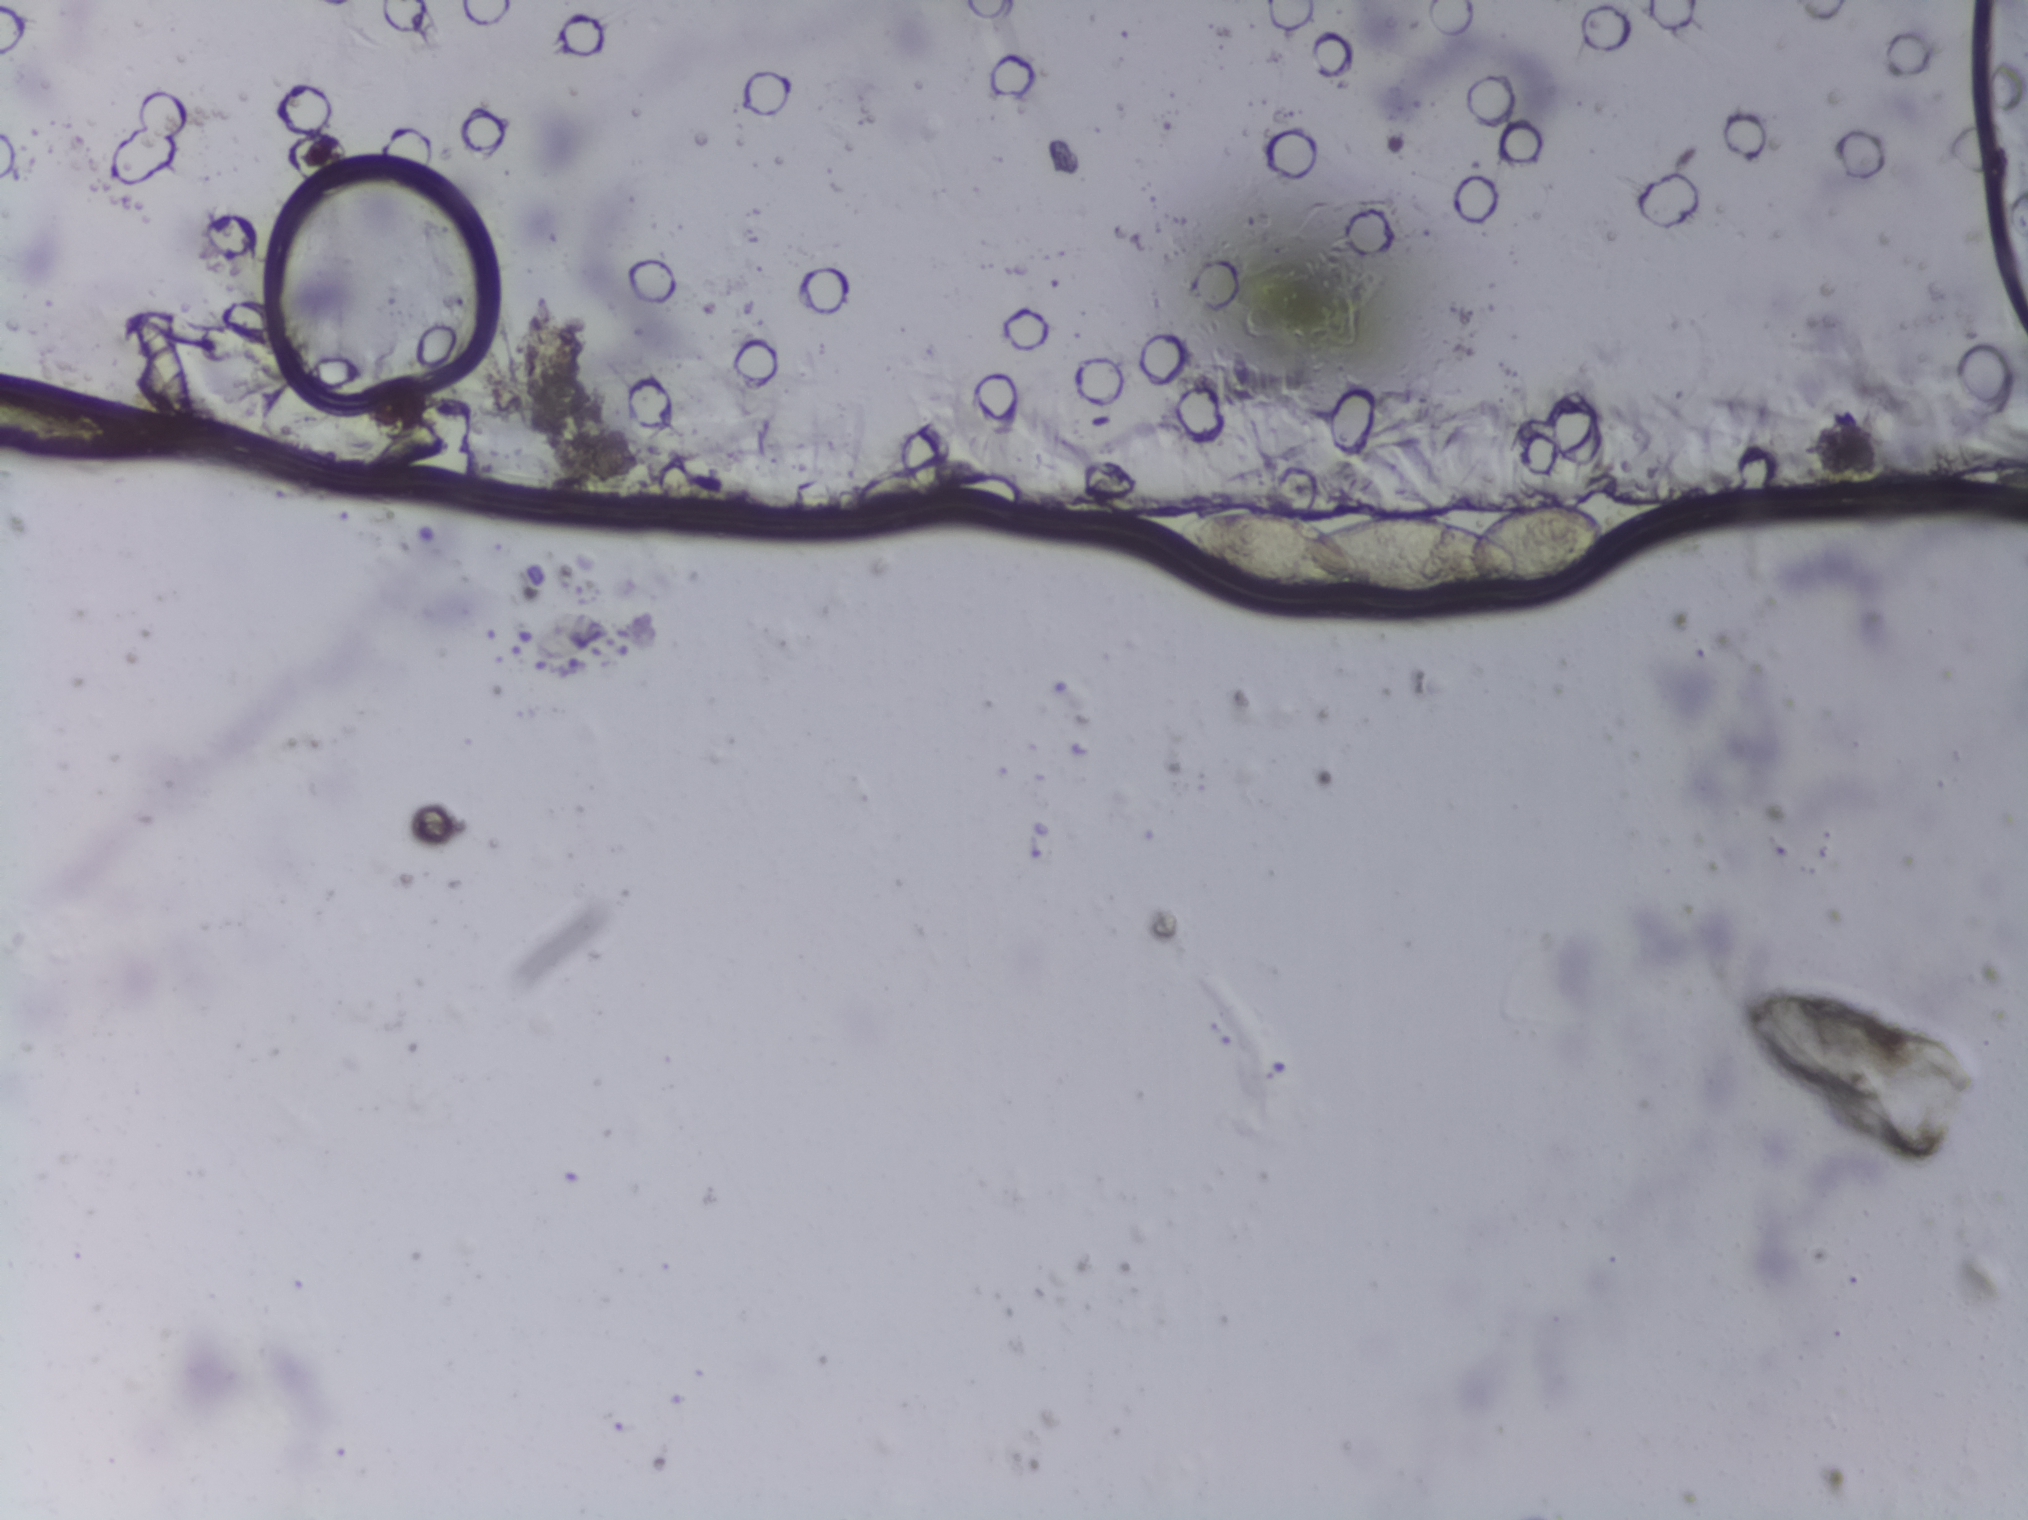
Photomicrograph of a urine filtration membrane, 4× objective.
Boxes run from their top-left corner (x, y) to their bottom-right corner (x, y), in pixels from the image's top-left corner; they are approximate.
Schistosoma egg areas, outlined: (1166, 500) to (1608, 600). Marked pixels, not the box around them: about 1.1% of the image. A single outlined area may contain several eggs.